Urine filter membrane photographed through a 4× microscope objective. The field of view is about 1.5 mm × 1.1 mm.
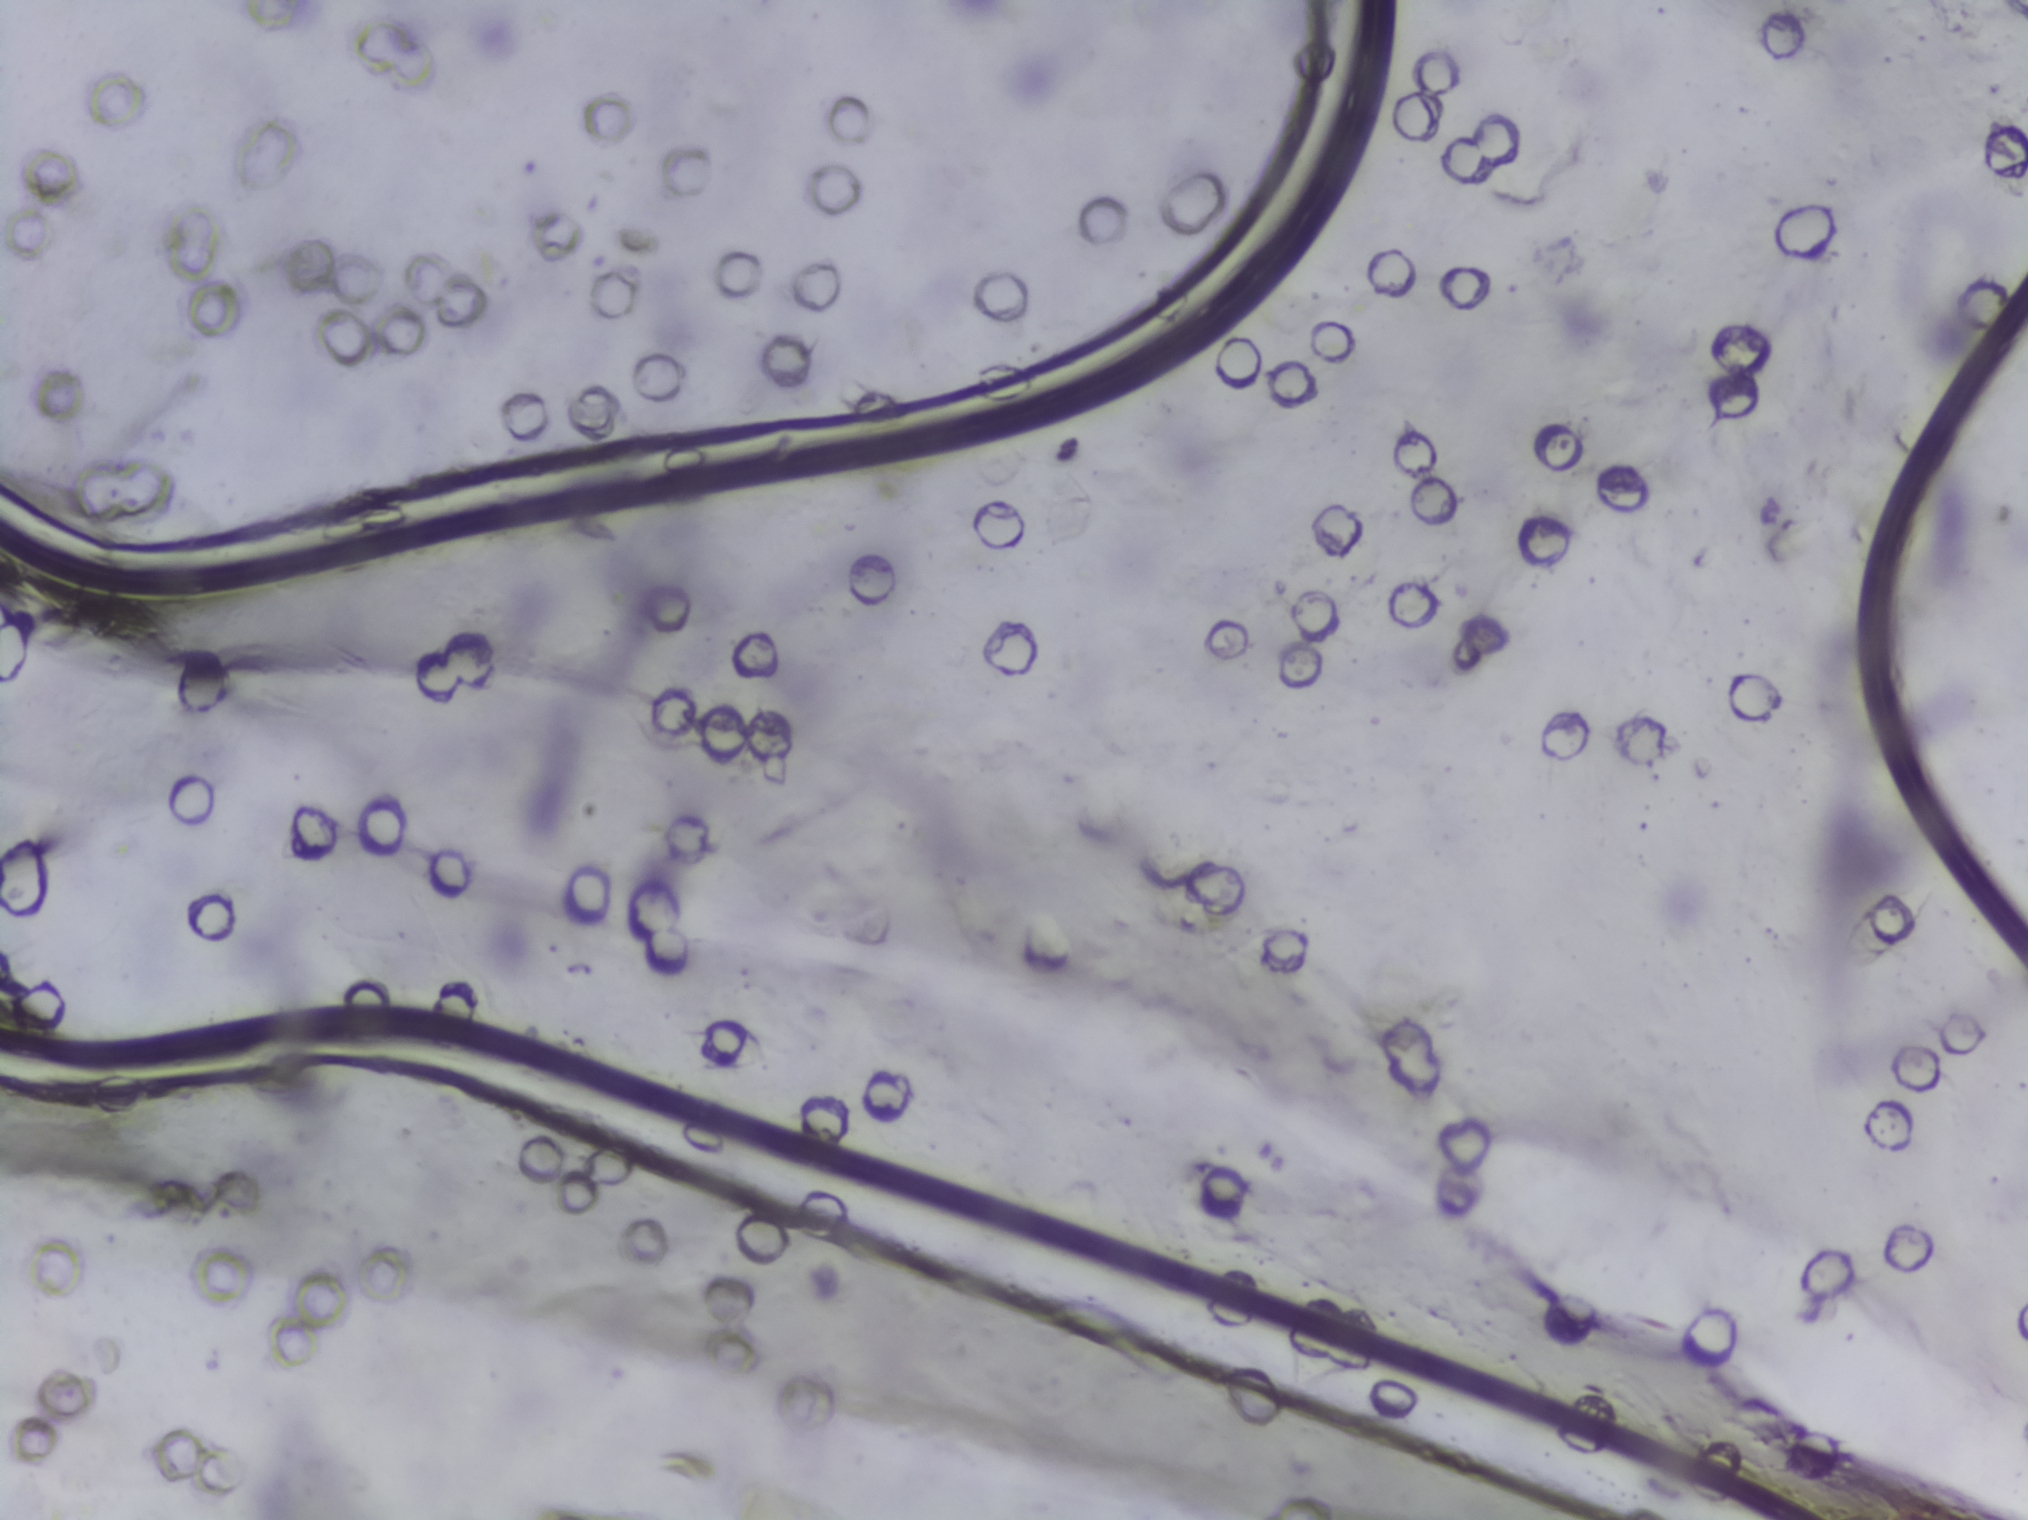
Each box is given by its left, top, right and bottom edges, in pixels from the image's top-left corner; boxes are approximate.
No Schistosoma egg is outlined in this image's expert annotation.